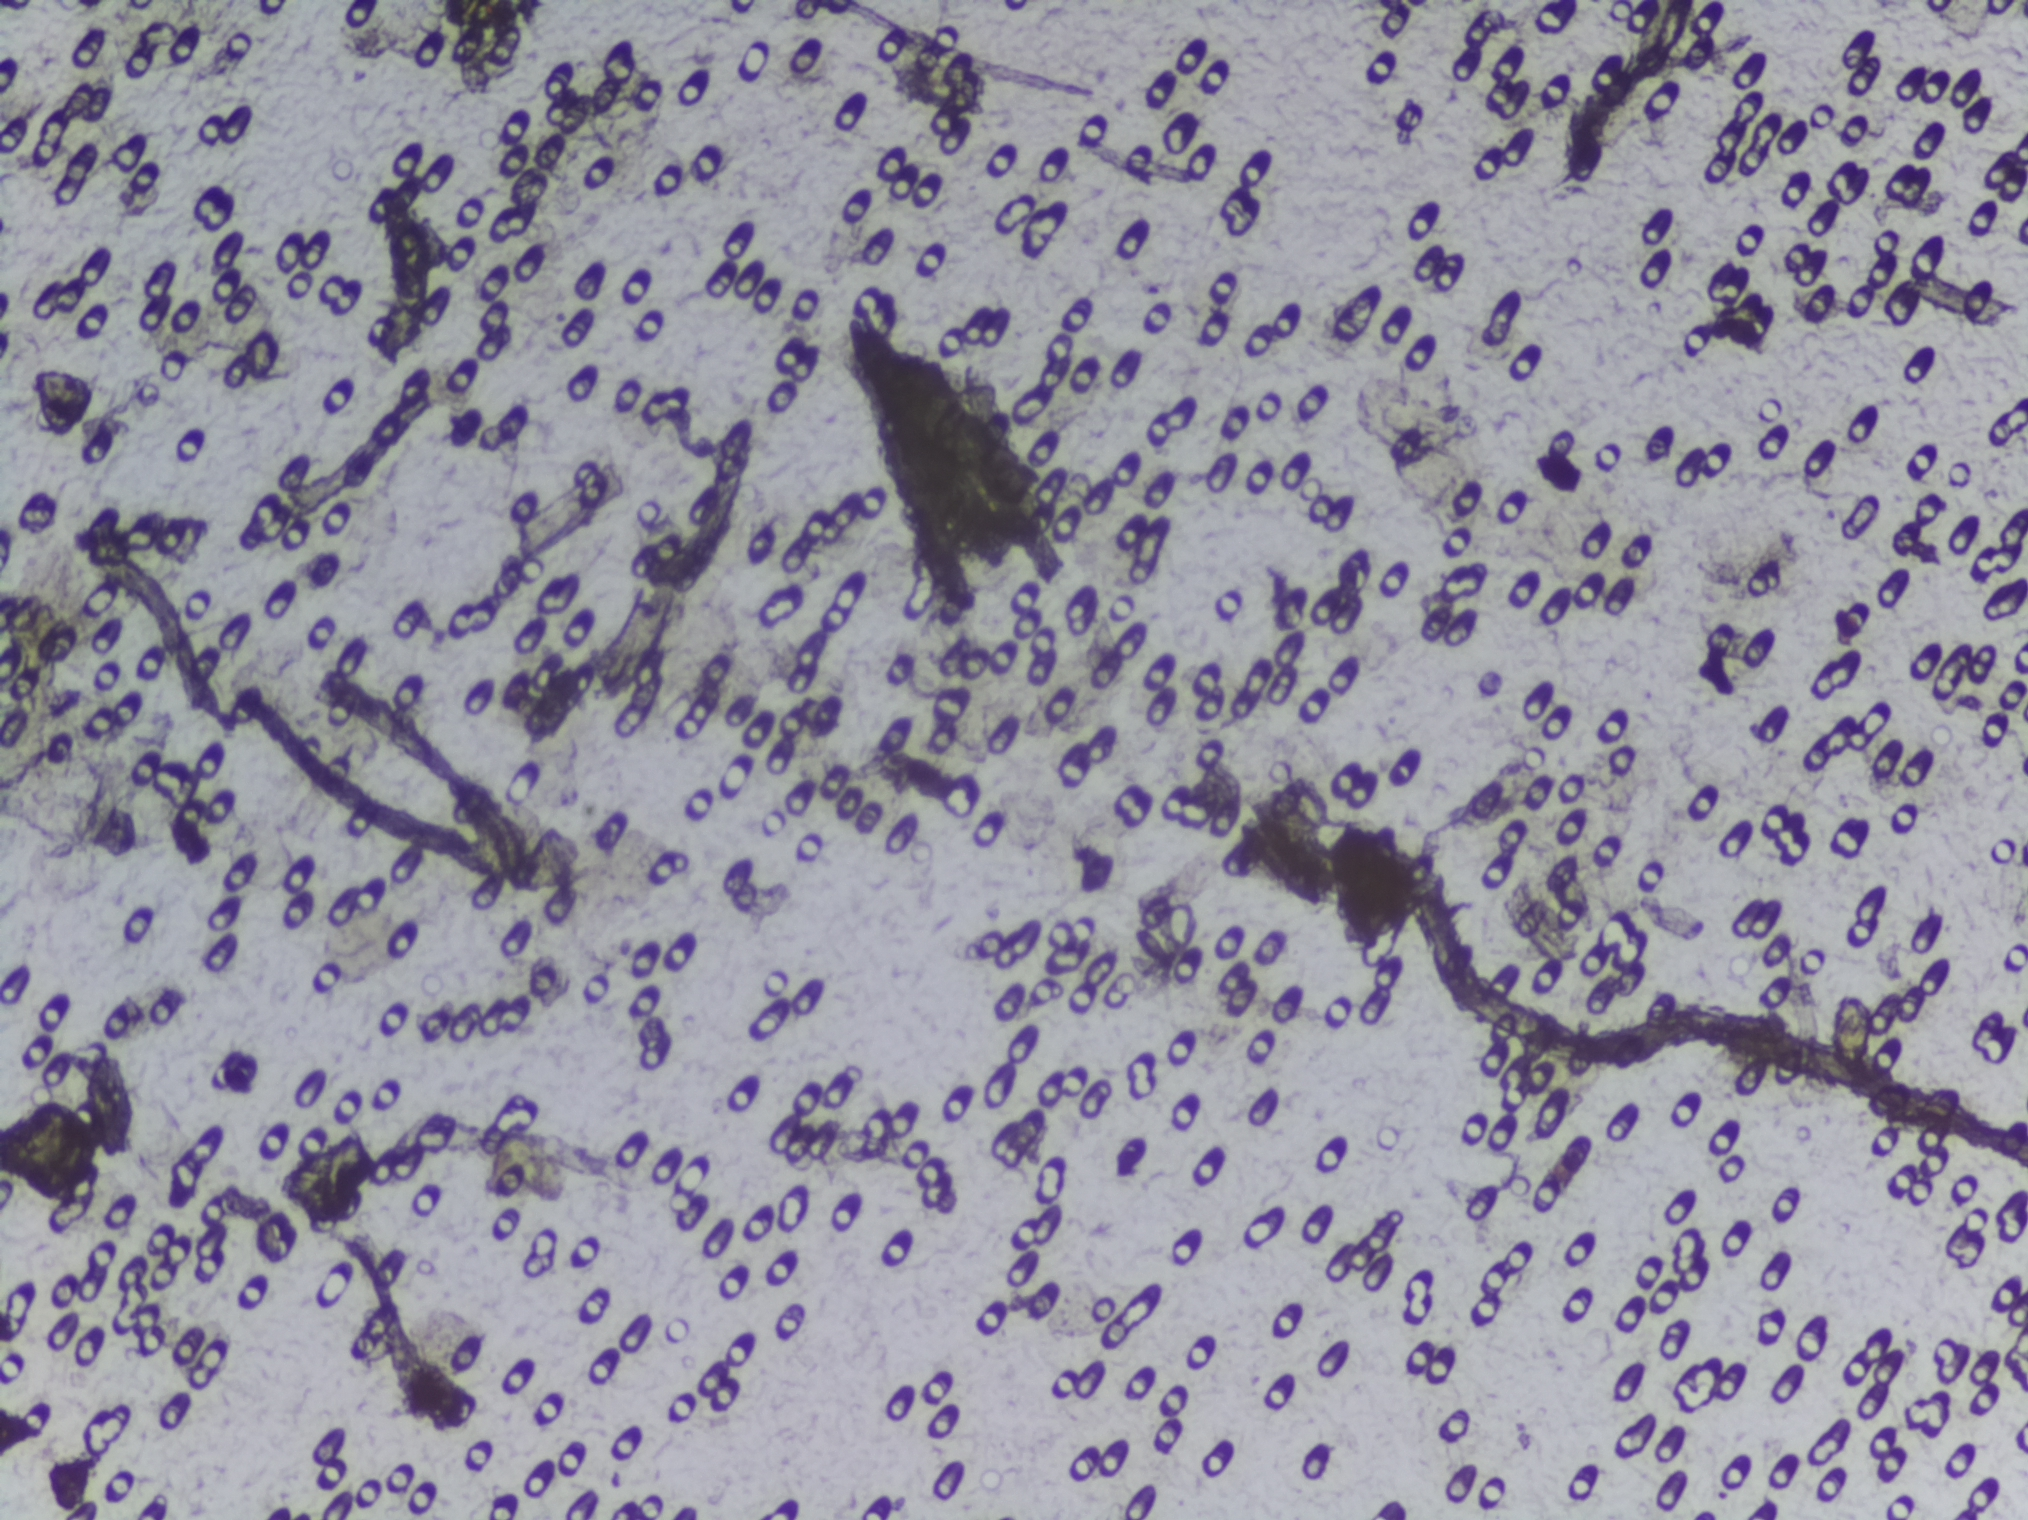
Urine filter membrane photographed through a 4× microscope objective. The field of view is about 1.5 mm × 1.1 mm.
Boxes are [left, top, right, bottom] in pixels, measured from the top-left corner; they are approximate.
The expert annotation outlines no Schistosoma egg in this image.